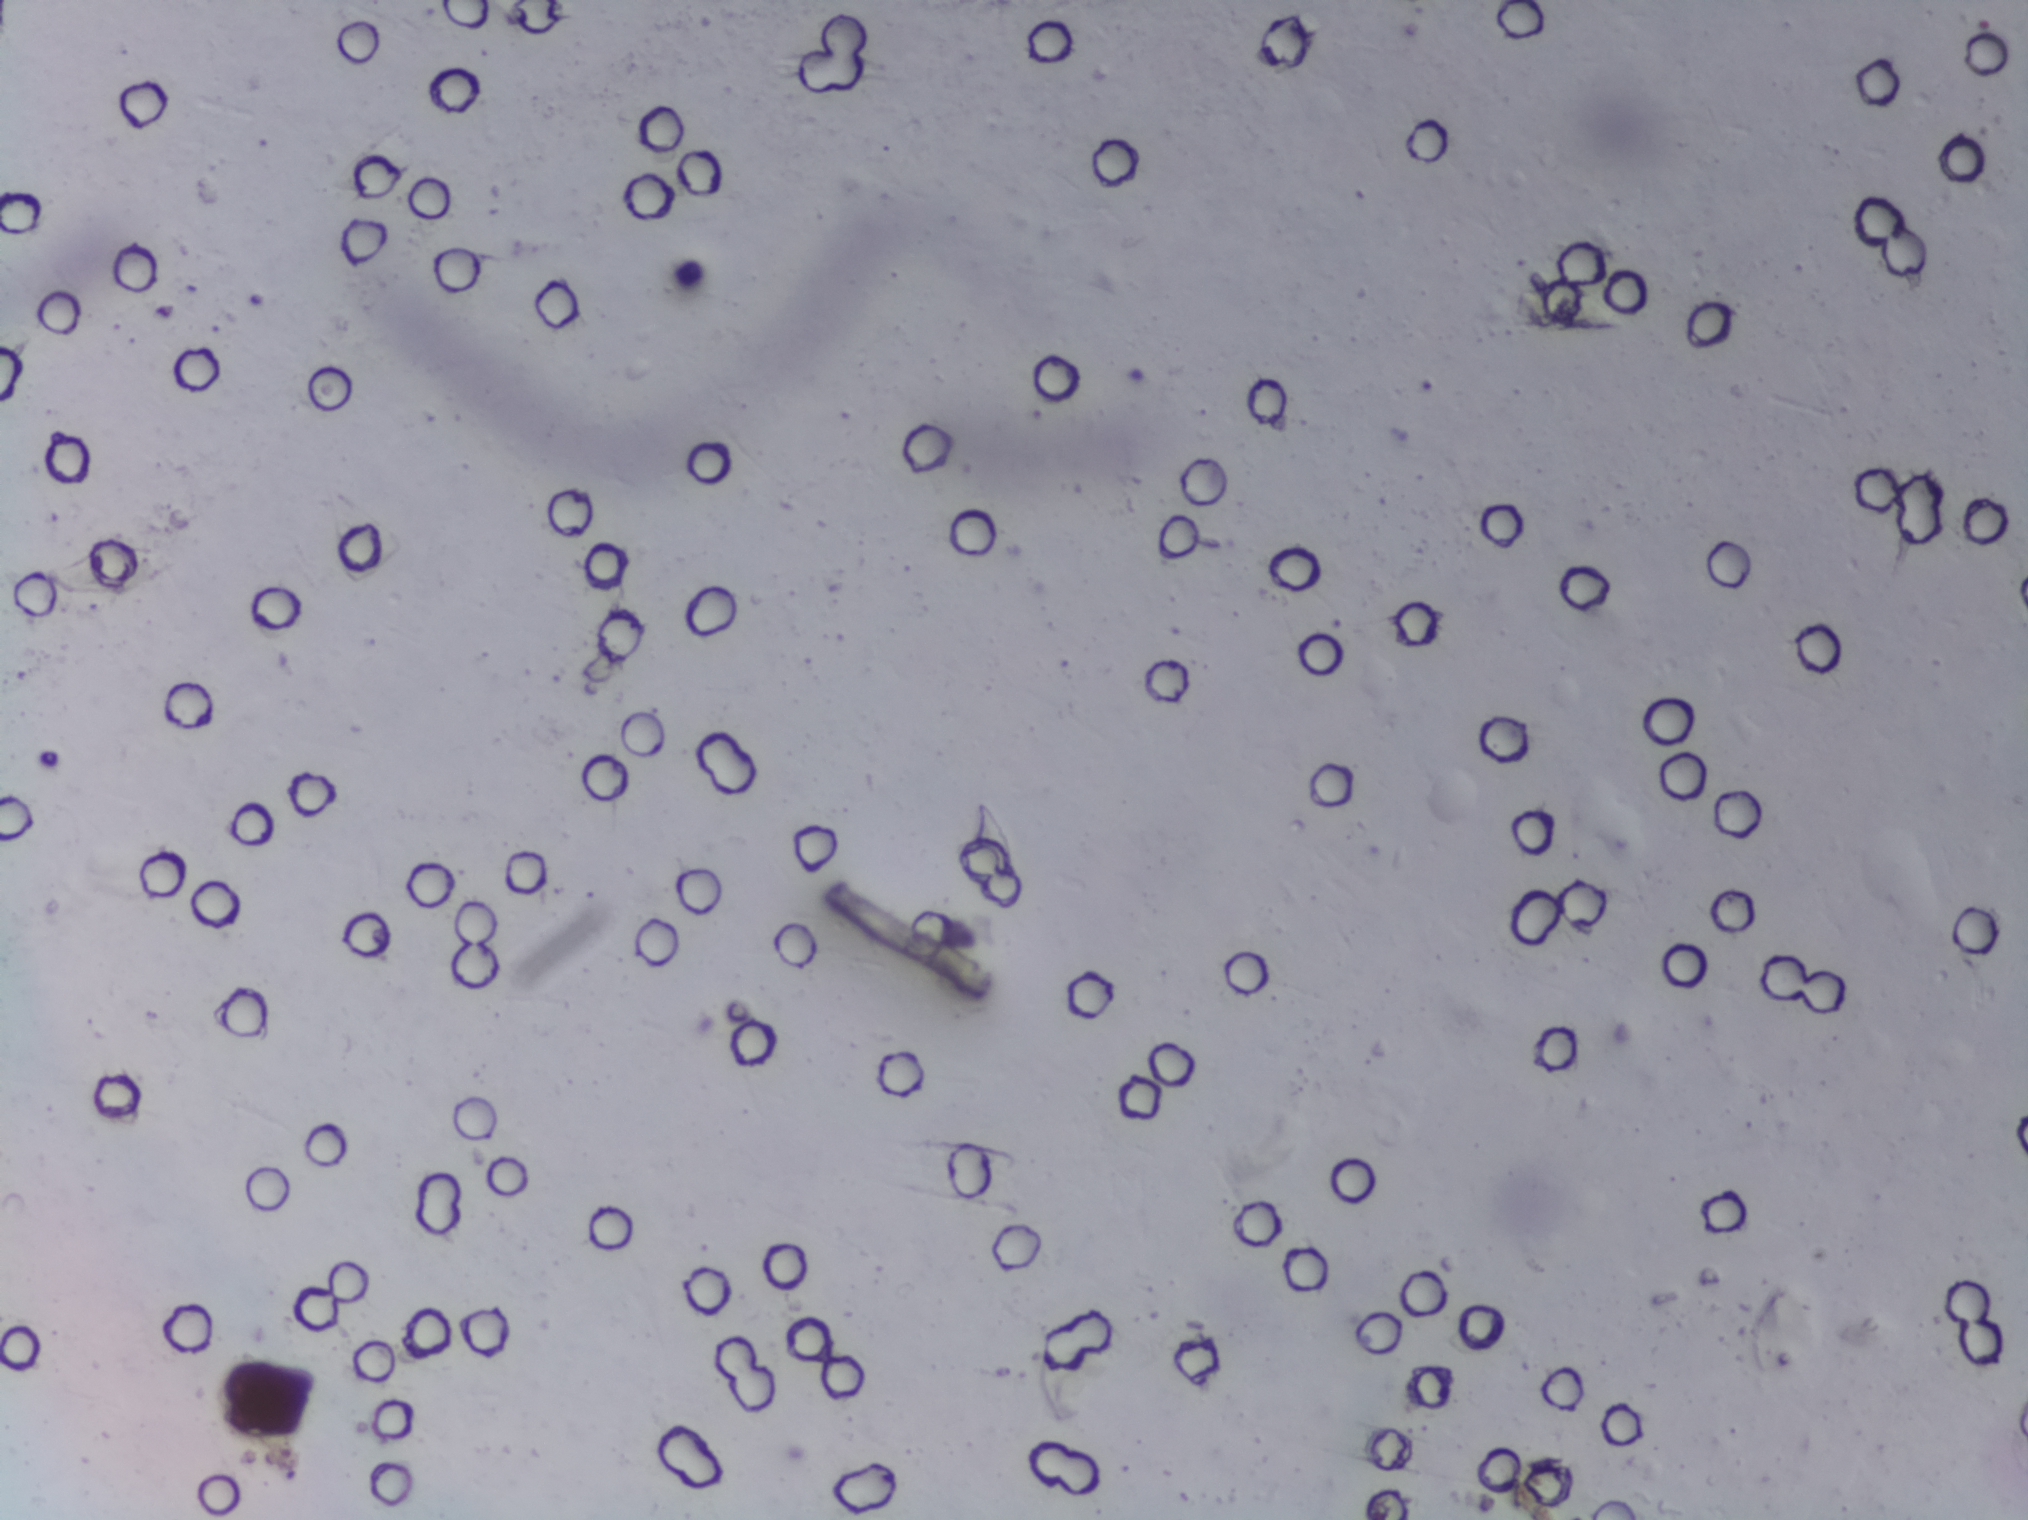
Photomicrograph of a urine filtration membrane, 4× objective. The field of view is about 1.5 mm × 1.1 mm.
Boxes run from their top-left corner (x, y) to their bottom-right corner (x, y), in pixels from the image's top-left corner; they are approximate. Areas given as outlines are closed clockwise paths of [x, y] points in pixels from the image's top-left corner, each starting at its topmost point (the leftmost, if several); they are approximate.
No area of this image was outlined as a Schistosoma egg.